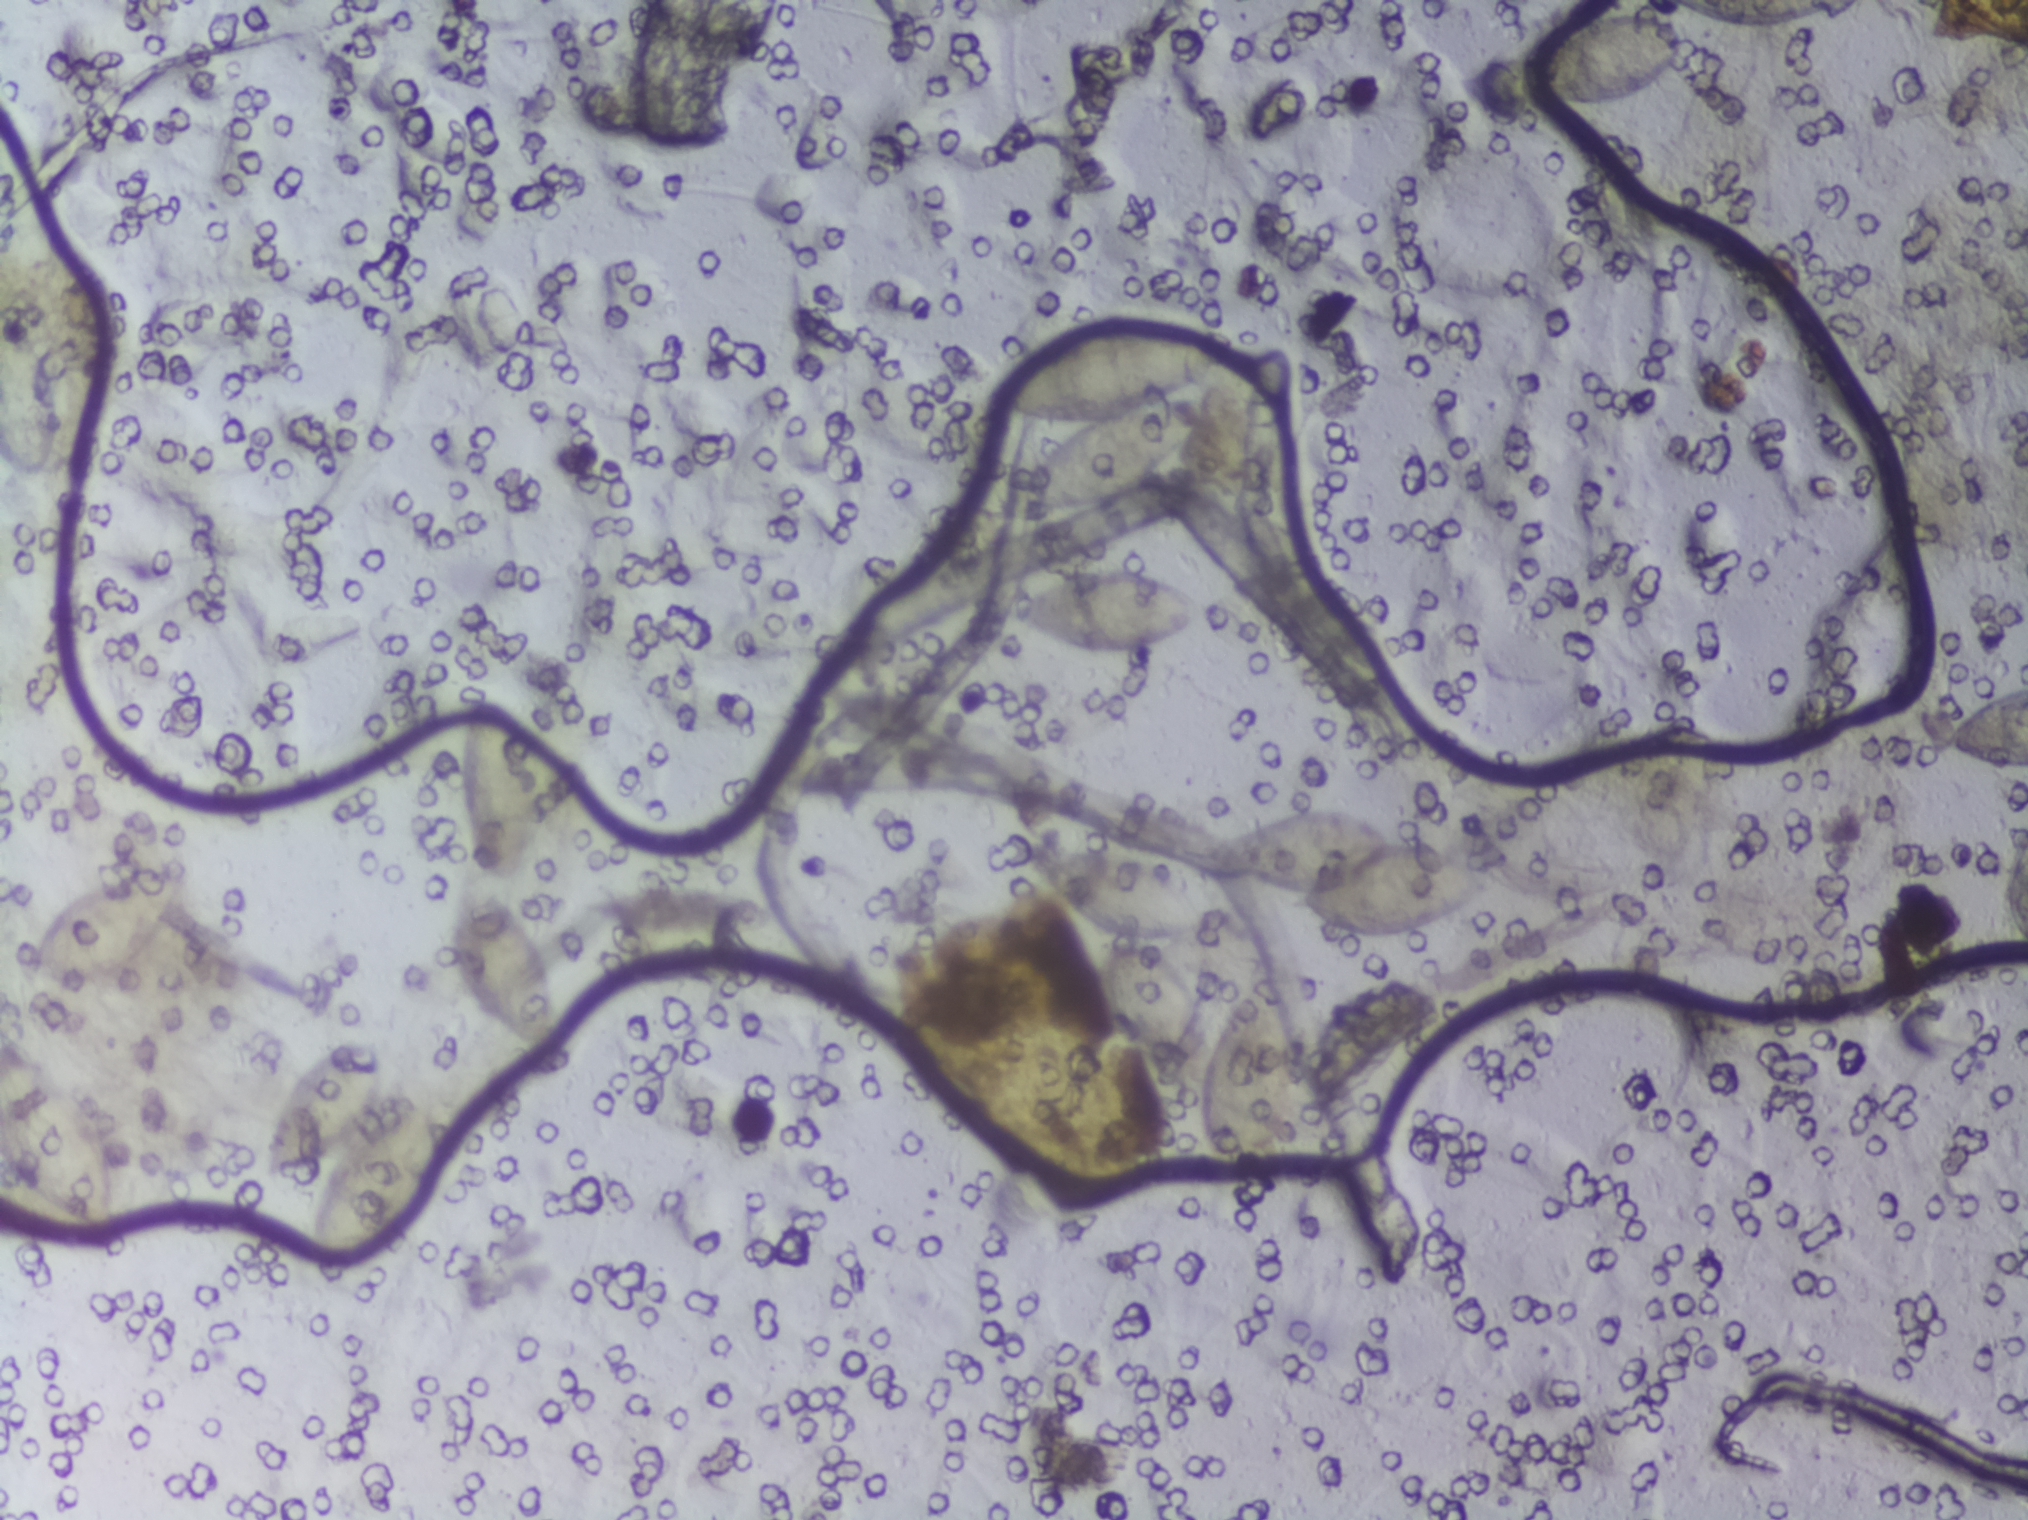
Urine filtration membrane under a 4× objective, photographed by an automated digital microscope.
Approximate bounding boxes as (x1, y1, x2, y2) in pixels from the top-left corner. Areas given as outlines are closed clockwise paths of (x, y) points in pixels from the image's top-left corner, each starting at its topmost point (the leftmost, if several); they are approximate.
The expert annotation outlines Schistosoma eggs in 14 areas, left to right: box (0, 298, 60, 482) (reaching the left edge of the frame); box (0, 1032, 118, 1242) (reaching the left edge of the frame); box (29, 863, 181, 984); box (262, 1040, 441, 1265); box (452, 870, 553, 1062); box (460, 695, 538, 884); box (1001, 323, 1233, 509); box (1007, 568, 1205, 658); outline (1030, 842), (1073, 842), (1140, 855), (1198, 894), (1207, 915), (1204, 938), (1144, 943), (1187, 971), (1210, 1047), (1250, 986), (1272, 976), (1284, 988), (1294, 1103), (1277, 1148), (1250, 1176), (1235, 1178), (1214, 1163), (1197, 1118), (1196, 1089), (1173, 1082), (1154, 1064), (1111, 998), (1103, 957), (1115, 937), (1068, 914), (1043, 891), (1025, 863), (1022, 848); box (1213, 802, 1491, 944); box (1517, 7, 1689, 106); box (1668, 0, 1857, 28) (reaching the top edge of the frame); box (1943, 685, 2027, 765) (reaching the right edge of the frame); box (2003, 822, 2027, 940) (reaching the right edge of the frame). A single outlined area may contain several eggs.